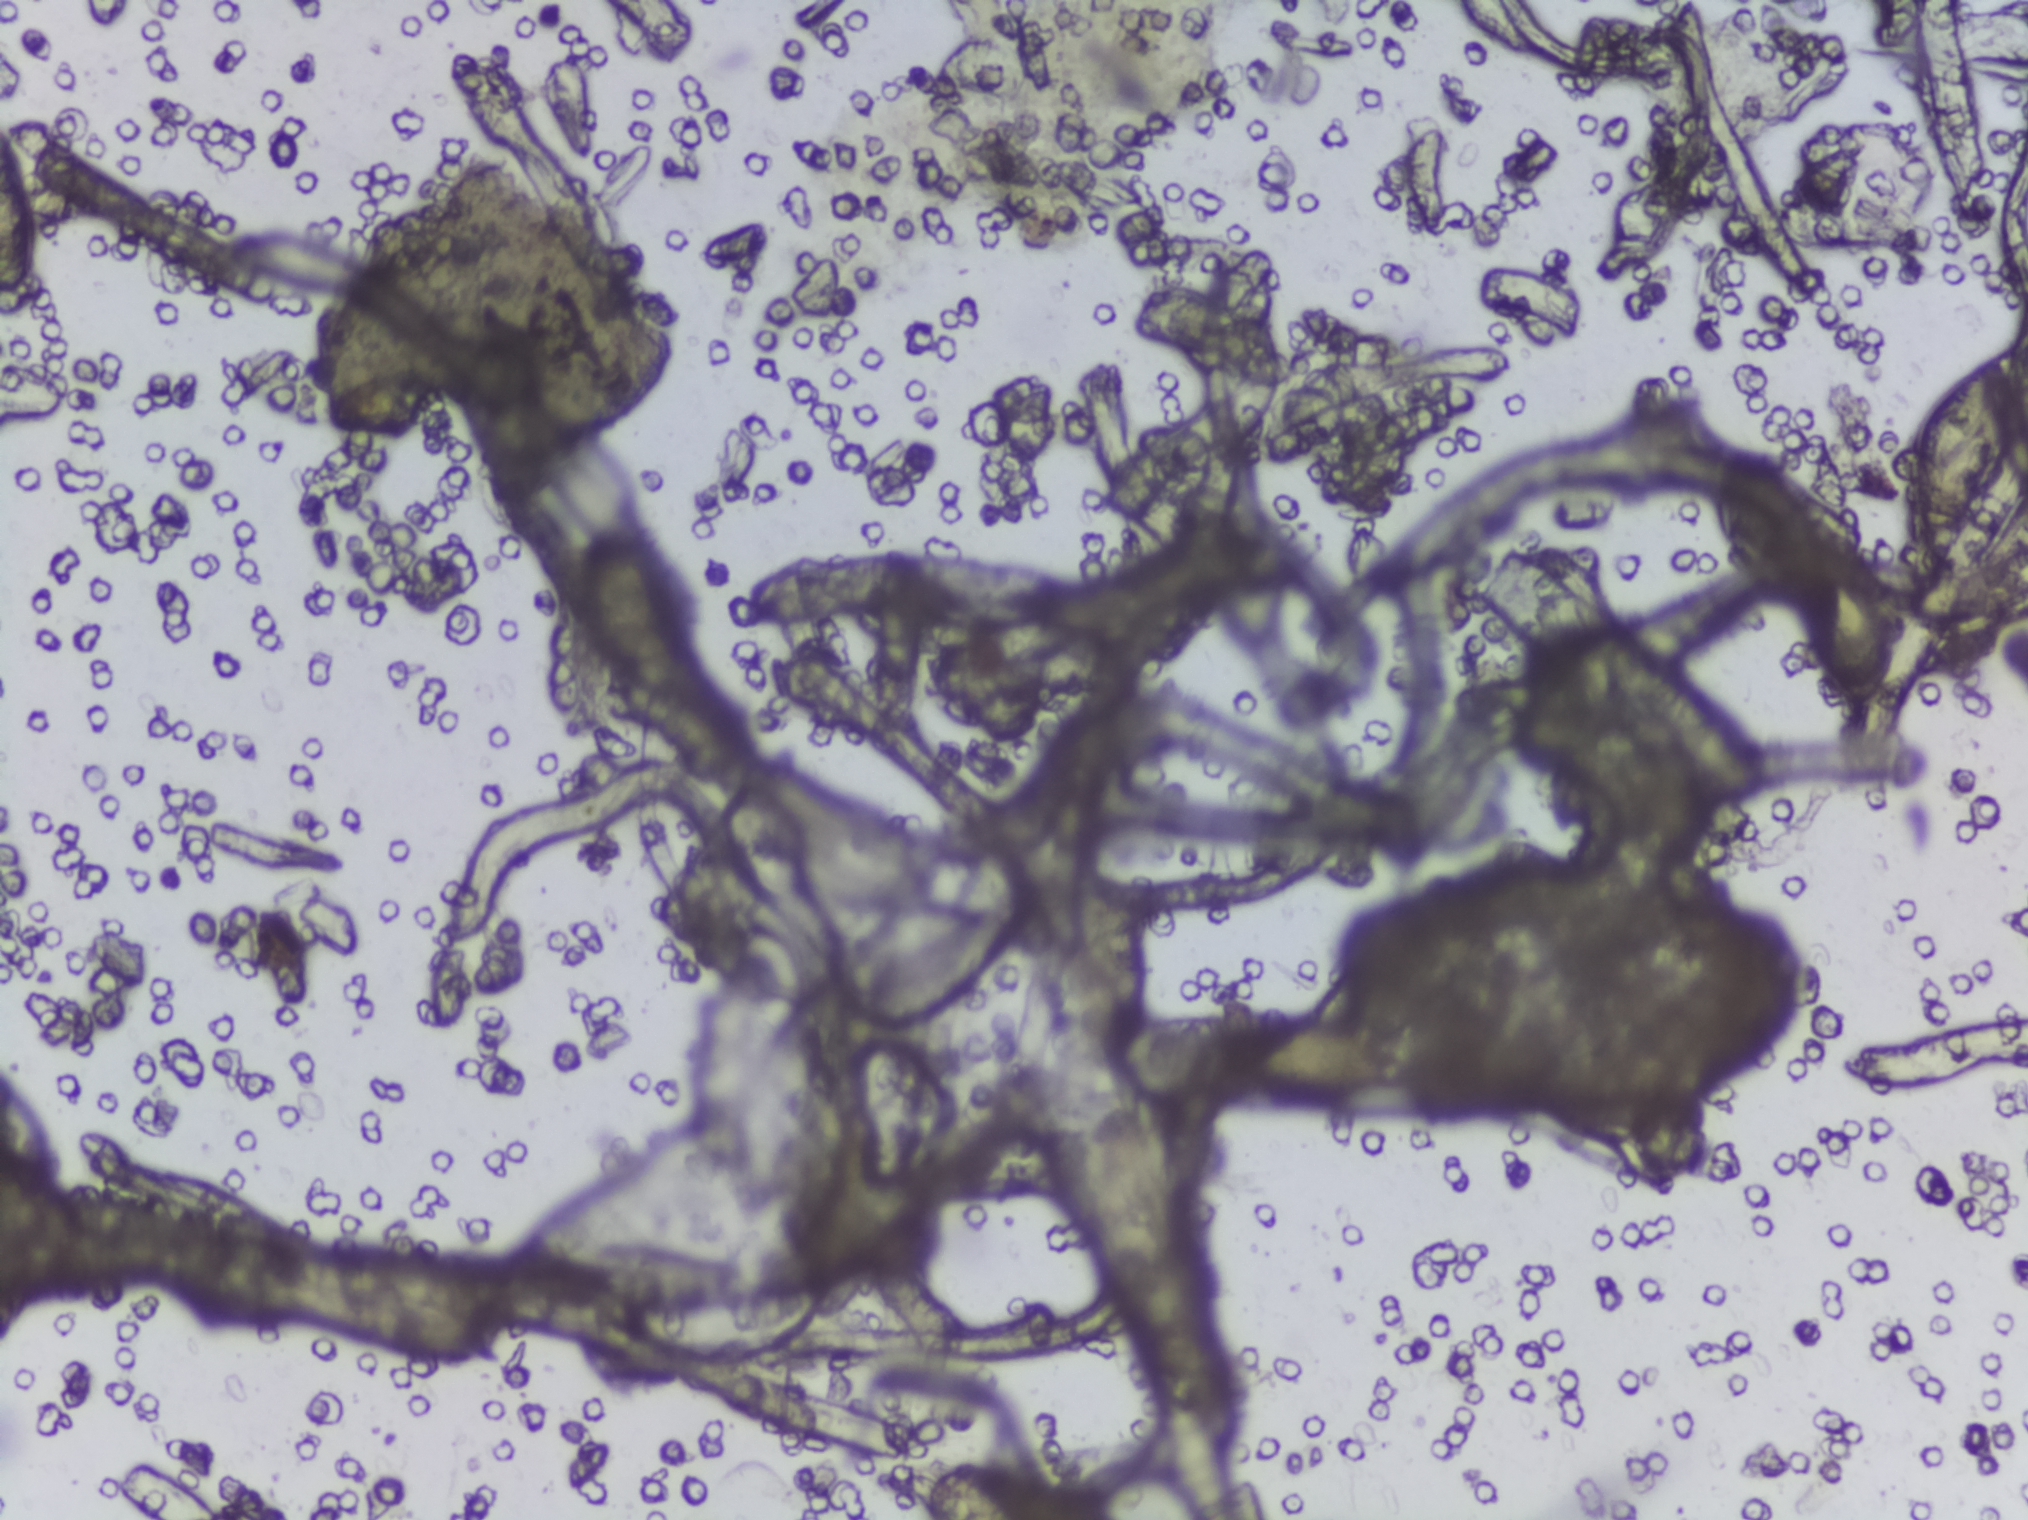
Microscope photograph (4× objective) of a membrane that a urine sample was filtered through.
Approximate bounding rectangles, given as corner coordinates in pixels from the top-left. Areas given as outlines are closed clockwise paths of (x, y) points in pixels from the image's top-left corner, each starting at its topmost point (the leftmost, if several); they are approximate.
Areas outlined as Schistosoma eggs: box (x1=0, y1=124, x2=38, y2=318) (reaching the left edge of the frame); box (x1=1225, y1=1018, x2=1393, y2=1106); outline (1735, 452), (1763, 454), (1789, 470), (1811, 514), (1820, 554), (1855, 563), (1859, 570), (1853, 574), (1878, 592), (1901, 647), (1897, 678), (1881, 702), (1852, 708), (1838, 699), (1817, 665), (1799, 612), (1778, 606), (1758, 589), (1726, 546), (1714, 487); box (x1=1910, y1=355, x2=2017, y2=549). An outlined area can hold more than one egg.